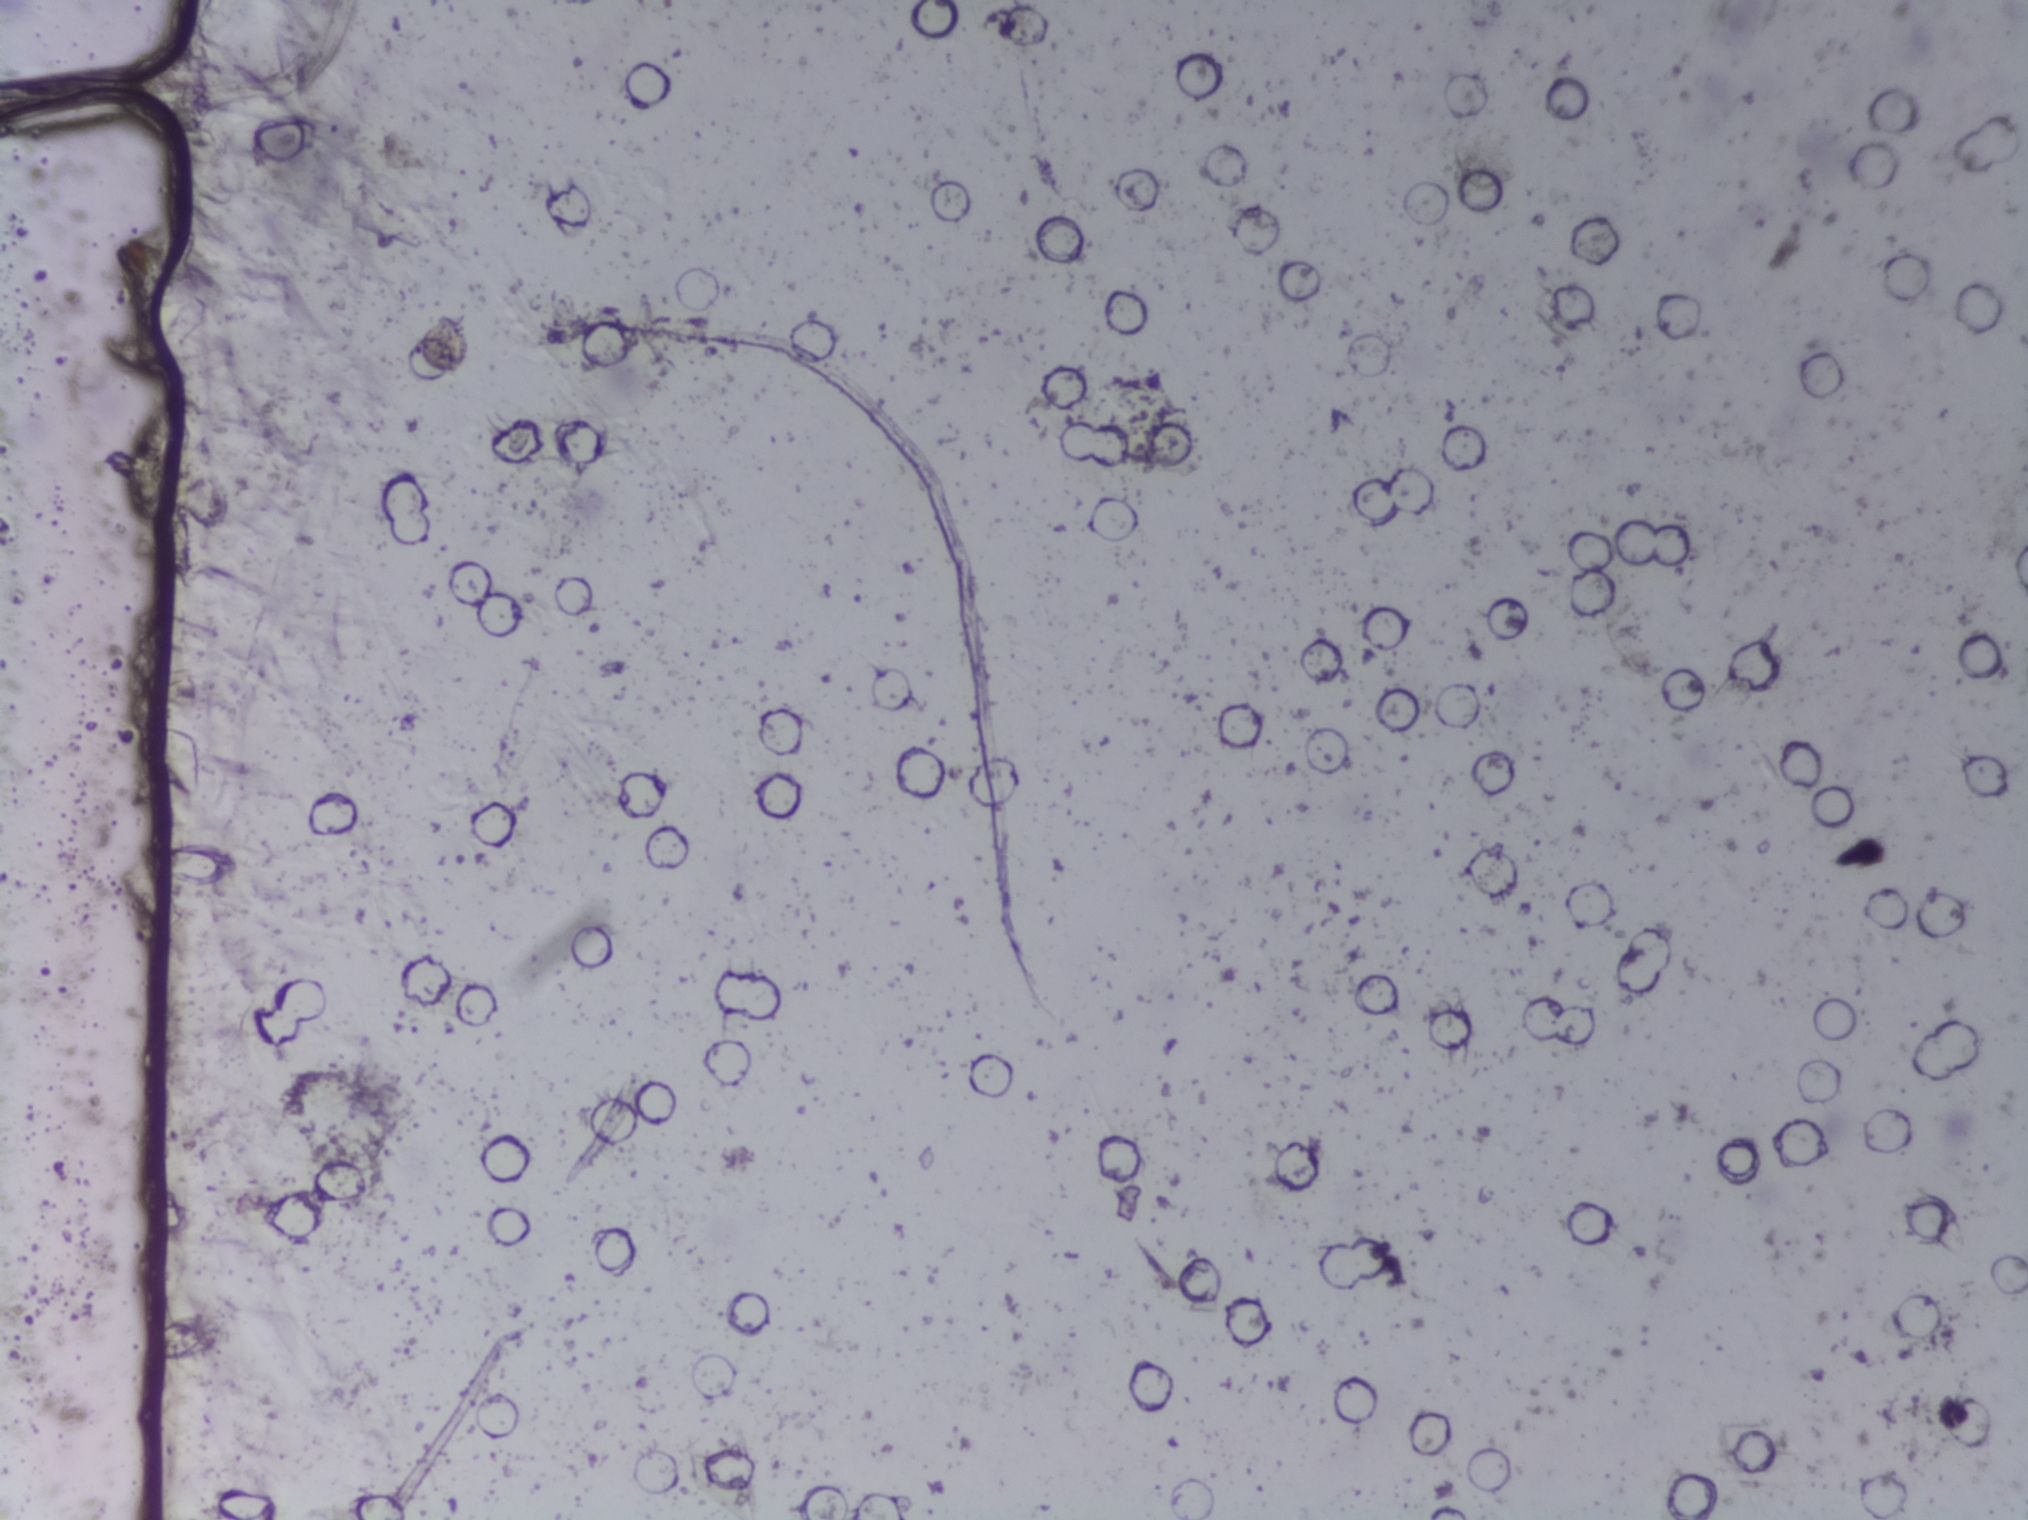
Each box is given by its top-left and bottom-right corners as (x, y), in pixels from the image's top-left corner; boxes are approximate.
No Schistosoma egg is outlined in this image's expert annotation.
Urine filter membrane photographed through a 4× microscope objective.